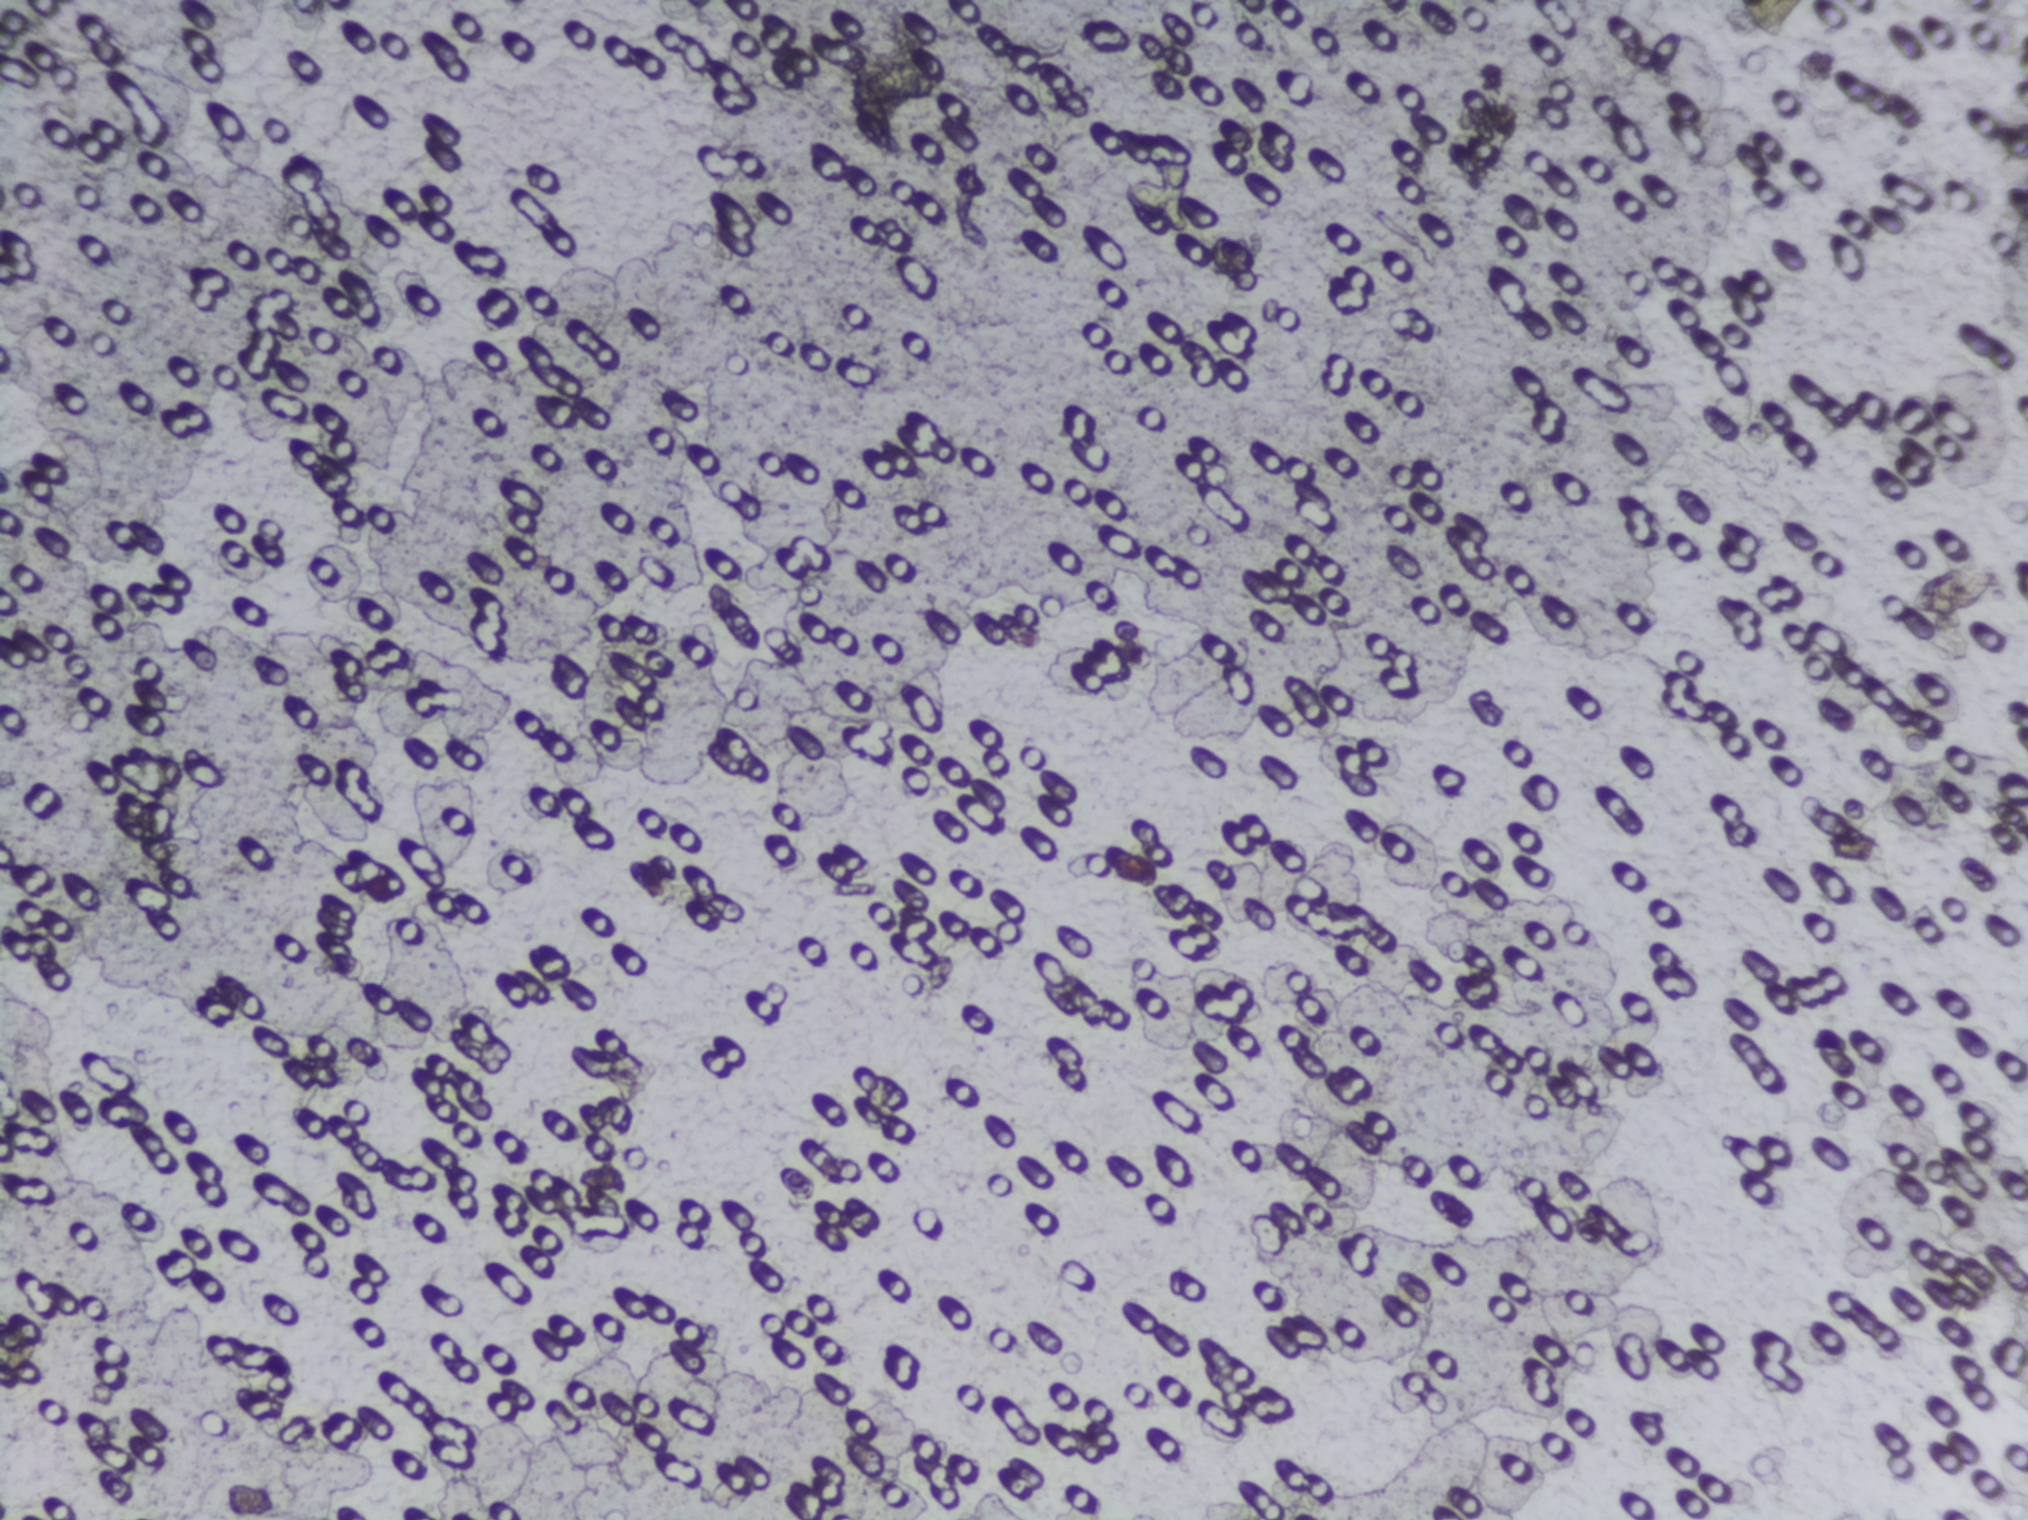
Photograph from an automated digital microscope: urine filter membrane, 4× objective.
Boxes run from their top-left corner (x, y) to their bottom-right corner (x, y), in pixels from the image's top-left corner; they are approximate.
The expert annotation outlines no Schistosoma egg in this image.